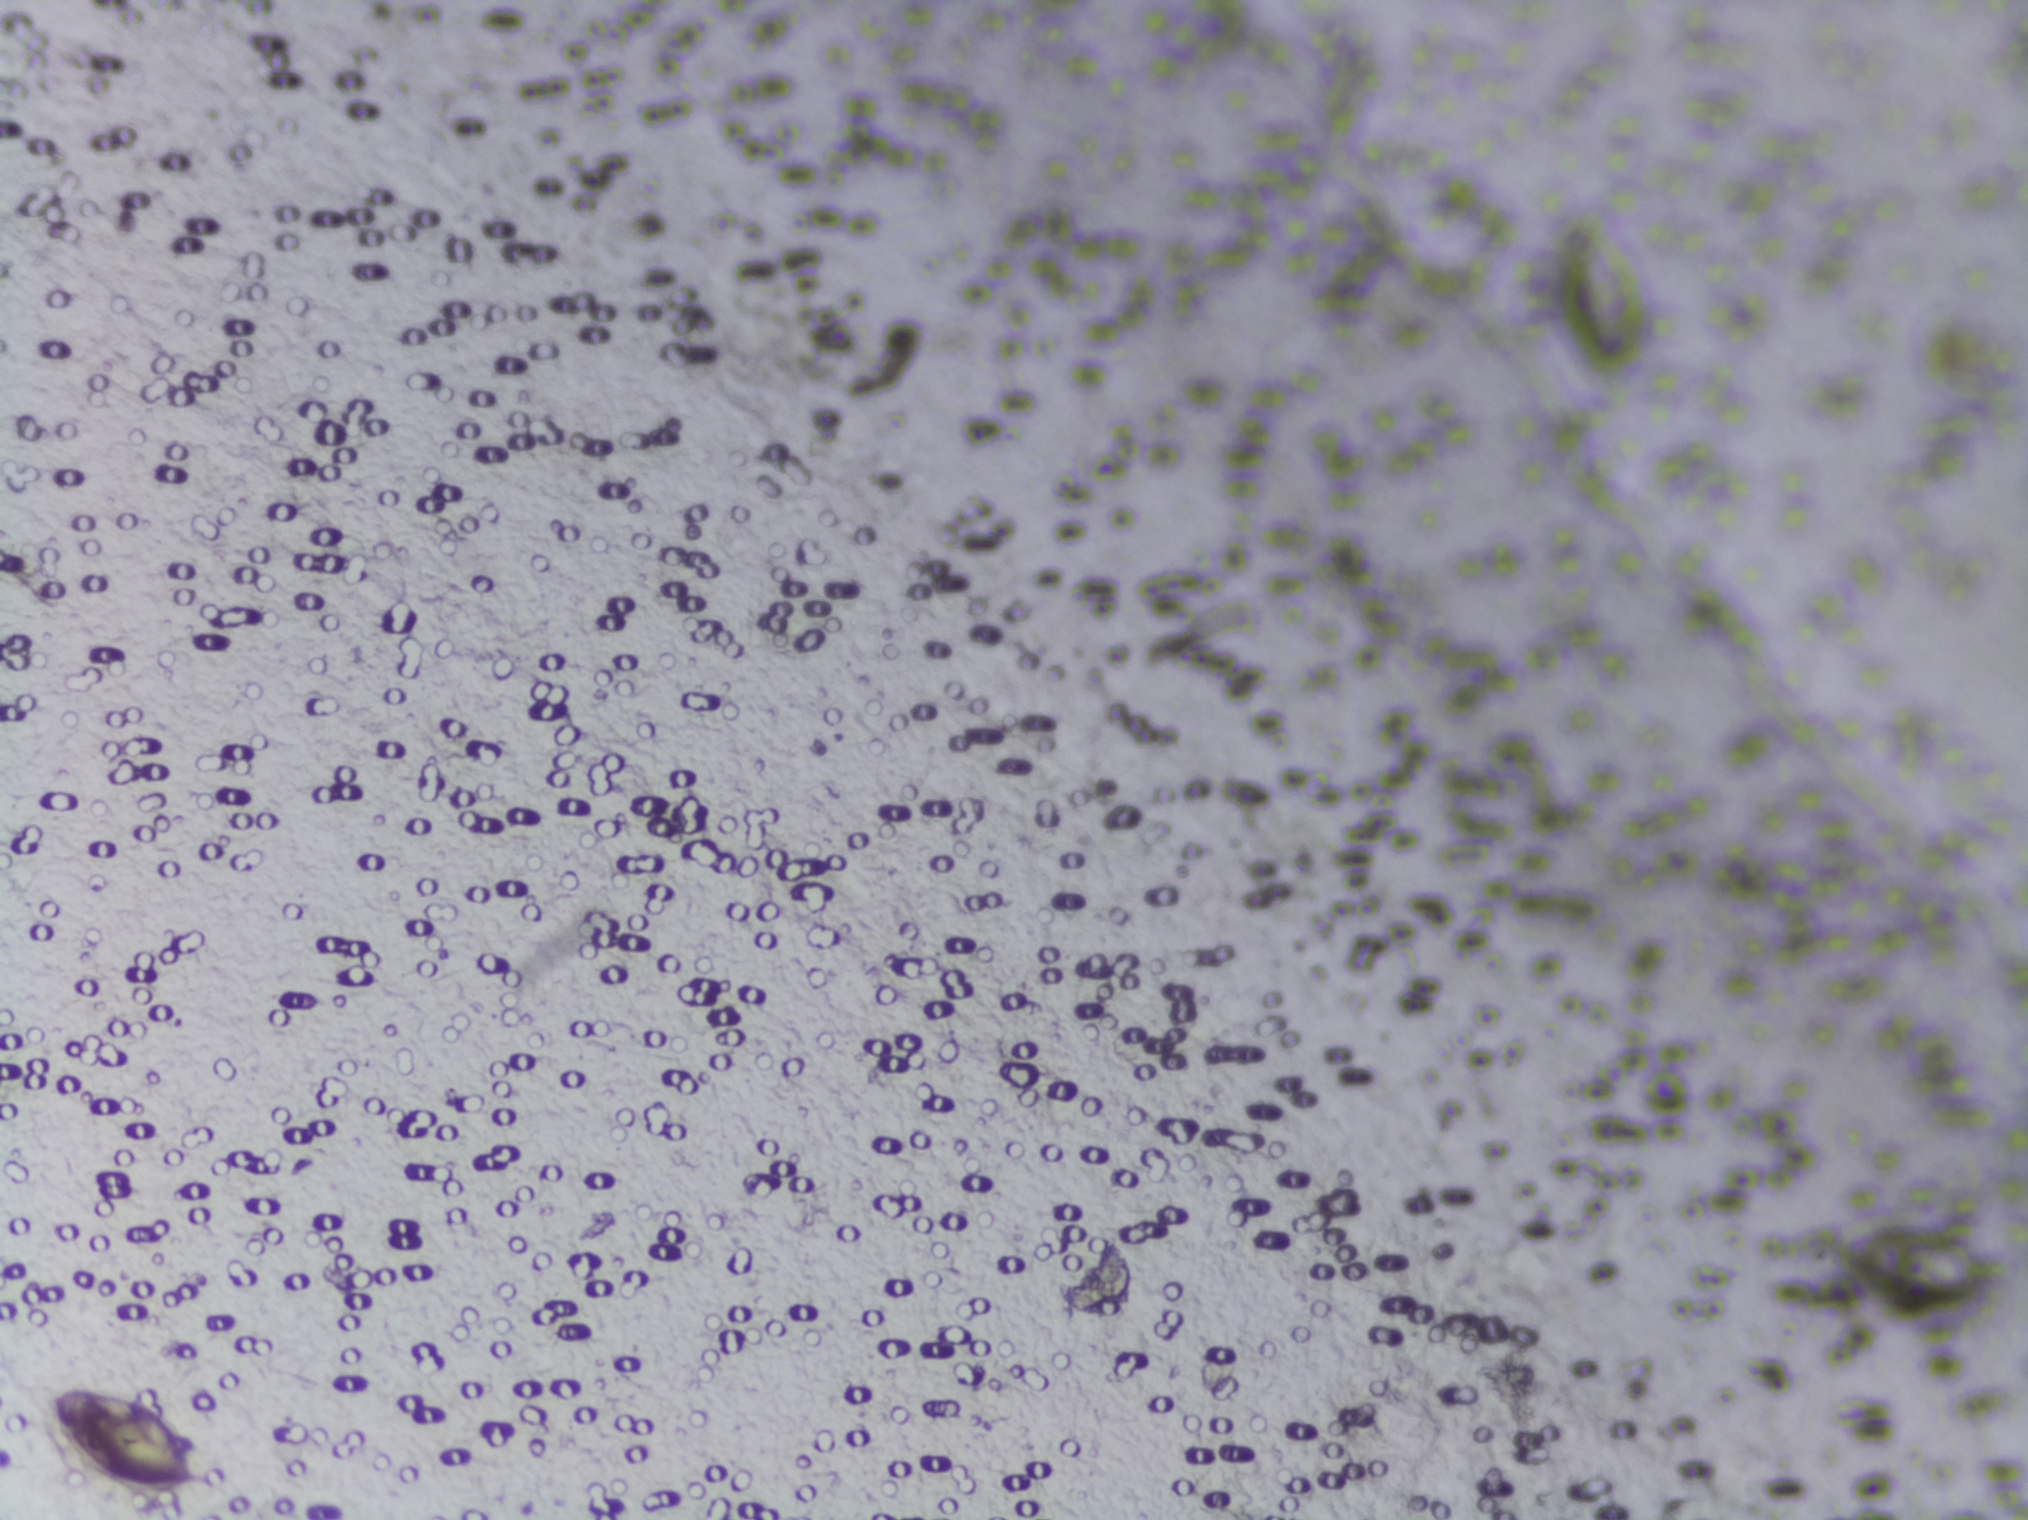
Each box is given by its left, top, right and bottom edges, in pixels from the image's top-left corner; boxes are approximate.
Schistosoma eggs are outlined in three areas of this image, listed from left to right: (left=43, top=1386, right=200, bottom=1493); (left=1551, top=207, right=1653, bottom=372); (left=1834, top=1215, right=1994, bottom=1311). Marked pixels, not the boxes around them: about 1.2% of the image. A single outlined area may contain several eggs.
Photomicrograph of a urine filtration membrane, 4× objective.